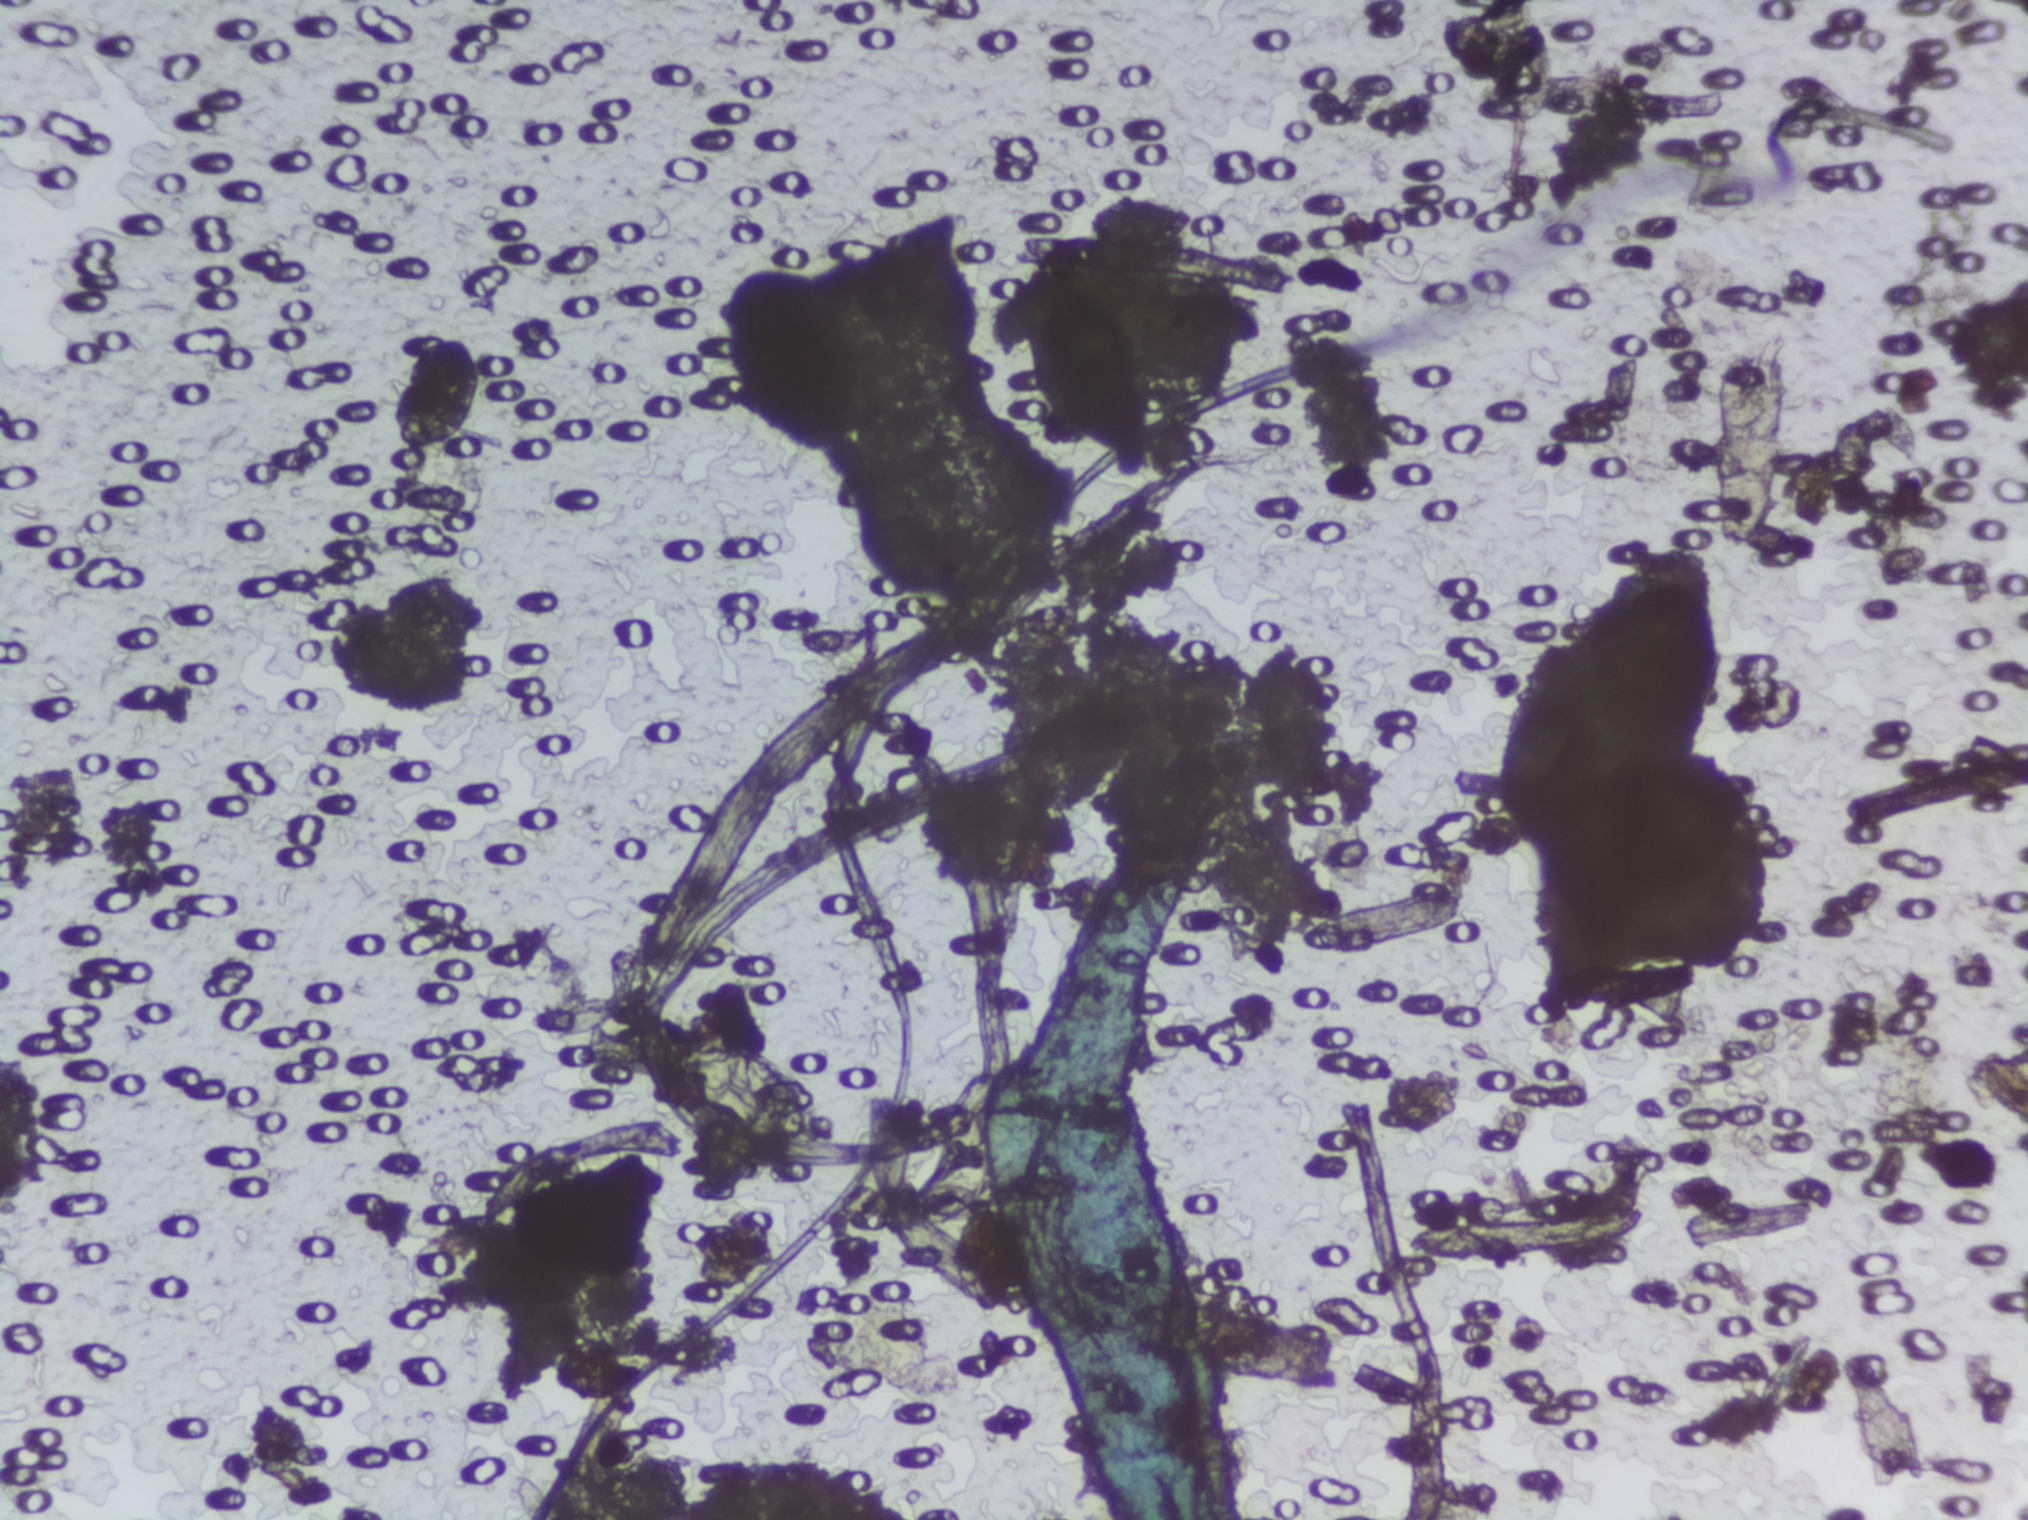
Microscope photograph (4× objective) of a membrane that a urine sample was filtered through. The image covers about 1.5 × 1.1 mm of the membrane.
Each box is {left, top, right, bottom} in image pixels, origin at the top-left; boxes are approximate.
Areas outlined as Schistosoma eggs: {626, 1002, 805, 1146}. A single outlined area may contain several eggs.